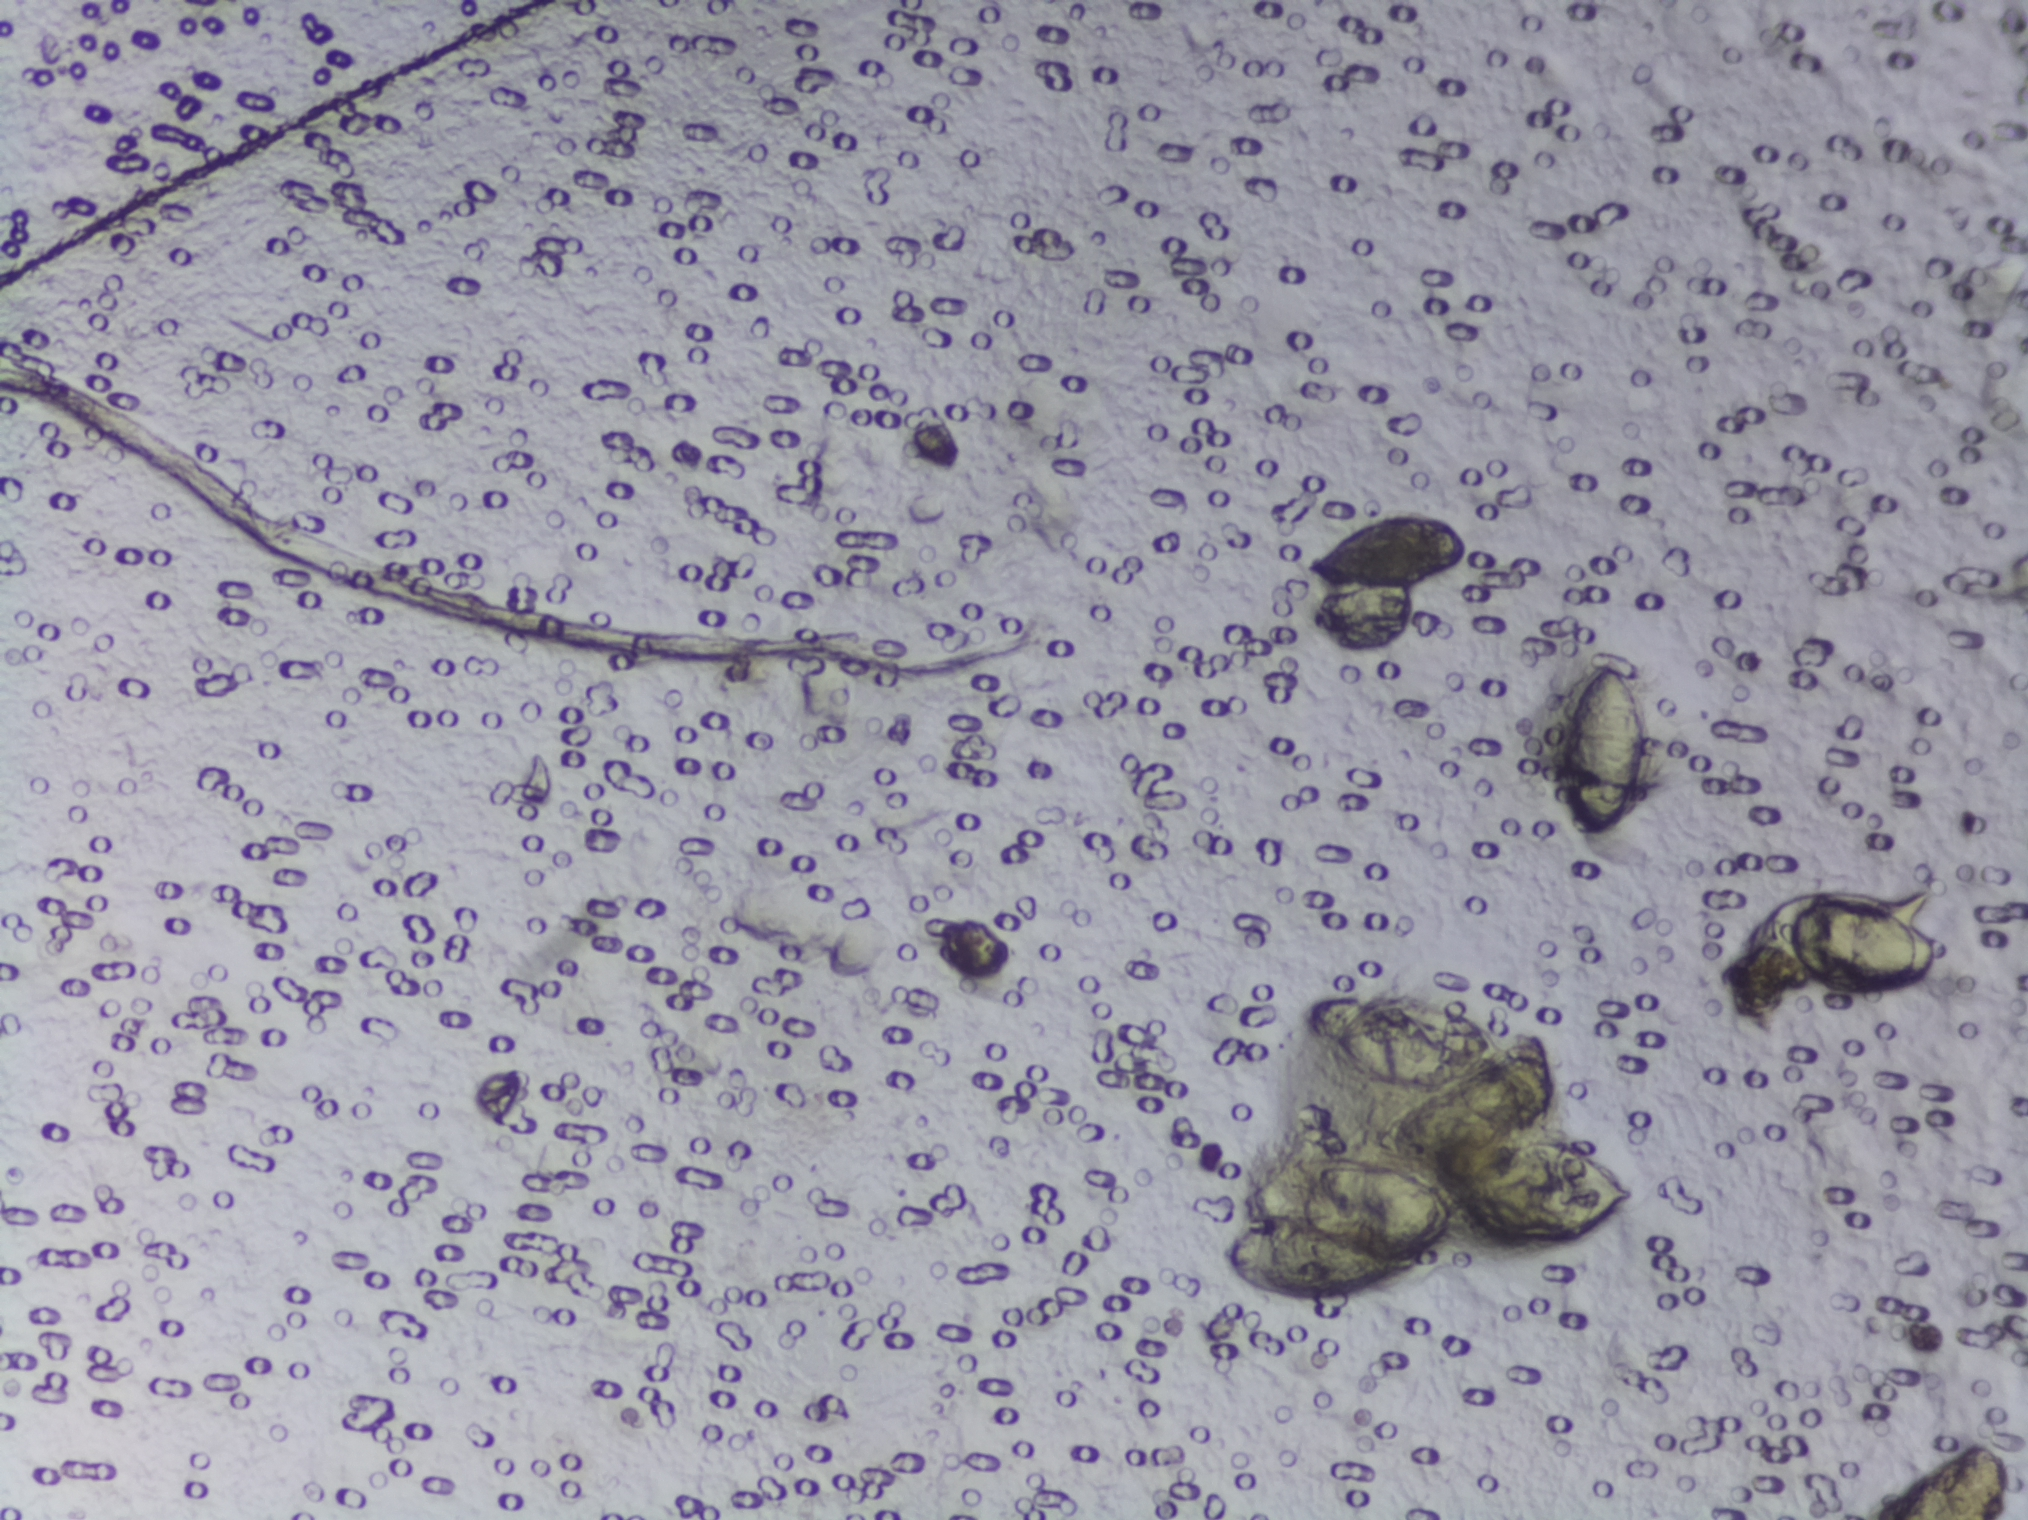
Photomicrograph of a urine filtration membrane, 4× objective. Field of view: about 1.5 mm wide and 1.1 mm high.
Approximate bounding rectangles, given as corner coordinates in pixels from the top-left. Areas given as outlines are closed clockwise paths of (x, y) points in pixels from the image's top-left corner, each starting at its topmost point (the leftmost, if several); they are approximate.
The expert annotation outlines Schistosoma eggs in five areas, left to right: outline (1396, 988), (1470, 1004), (1505, 1050), (1529, 1040), (1549, 1046), (1562, 1082), (1561, 1107), (1534, 1132), (1599, 1150), (1636, 1186), (1636, 1204), (1593, 1244), (1514, 1254), (1475, 1243), (1455, 1218), (1454, 1232), (1428, 1262), (1361, 1295), (1296, 1302), (1249, 1291), (1220, 1267), (1223, 1247), (1250, 1221), (1239, 1202), (1245, 1185), (1276, 1160), (1385, 1158), (1371, 1141), (1379, 1124), (1395, 1109), (1438, 1092), (1360, 1091), (1300, 1037), (1299, 1013), (1305, 1008), (1343, 993) (a cluster of eggs); box (x1=1308, y1=508, x2=1471, y2=595); box (x1=1552, y1=661, x2=1648, y2=839); box (x1=1742, y1=880, x2=1940, y2=997); box (x1=1868, y1=1440, x2=2009, y2=1519) (reaching the bottom edge of the frame). An outlined area can hold more than one egg.